Photograph from an automated digital microscope: urine filter membrane, 4× objective.
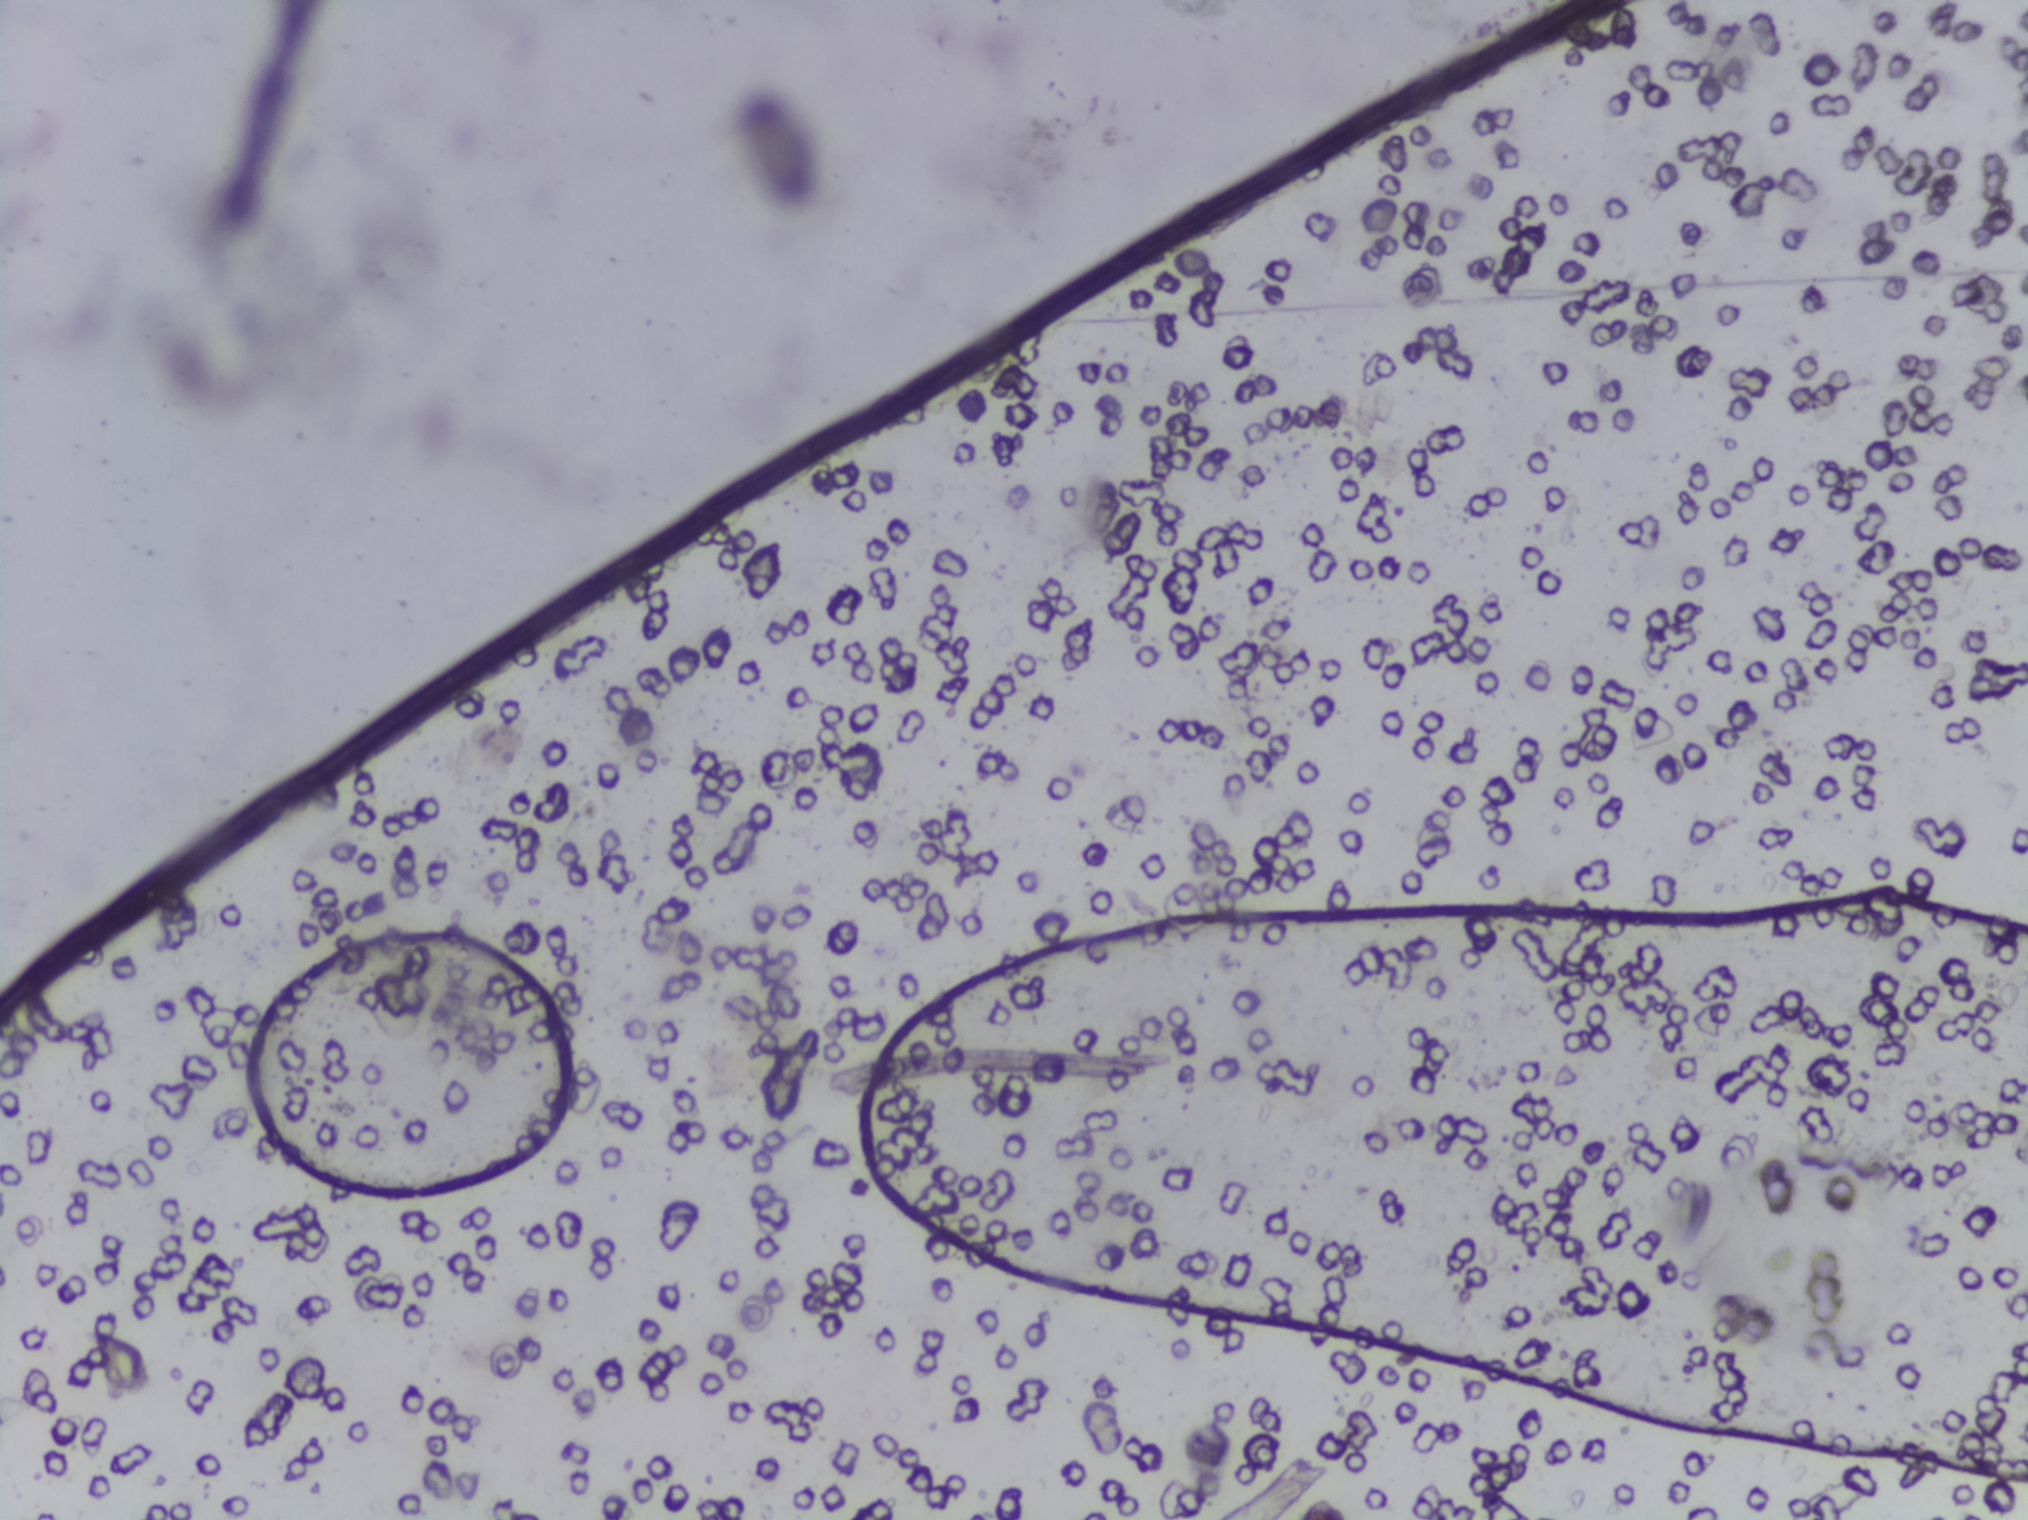
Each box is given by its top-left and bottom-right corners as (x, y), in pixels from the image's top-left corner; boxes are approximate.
The expert annotation outlines no Schistosoma egg in this image.